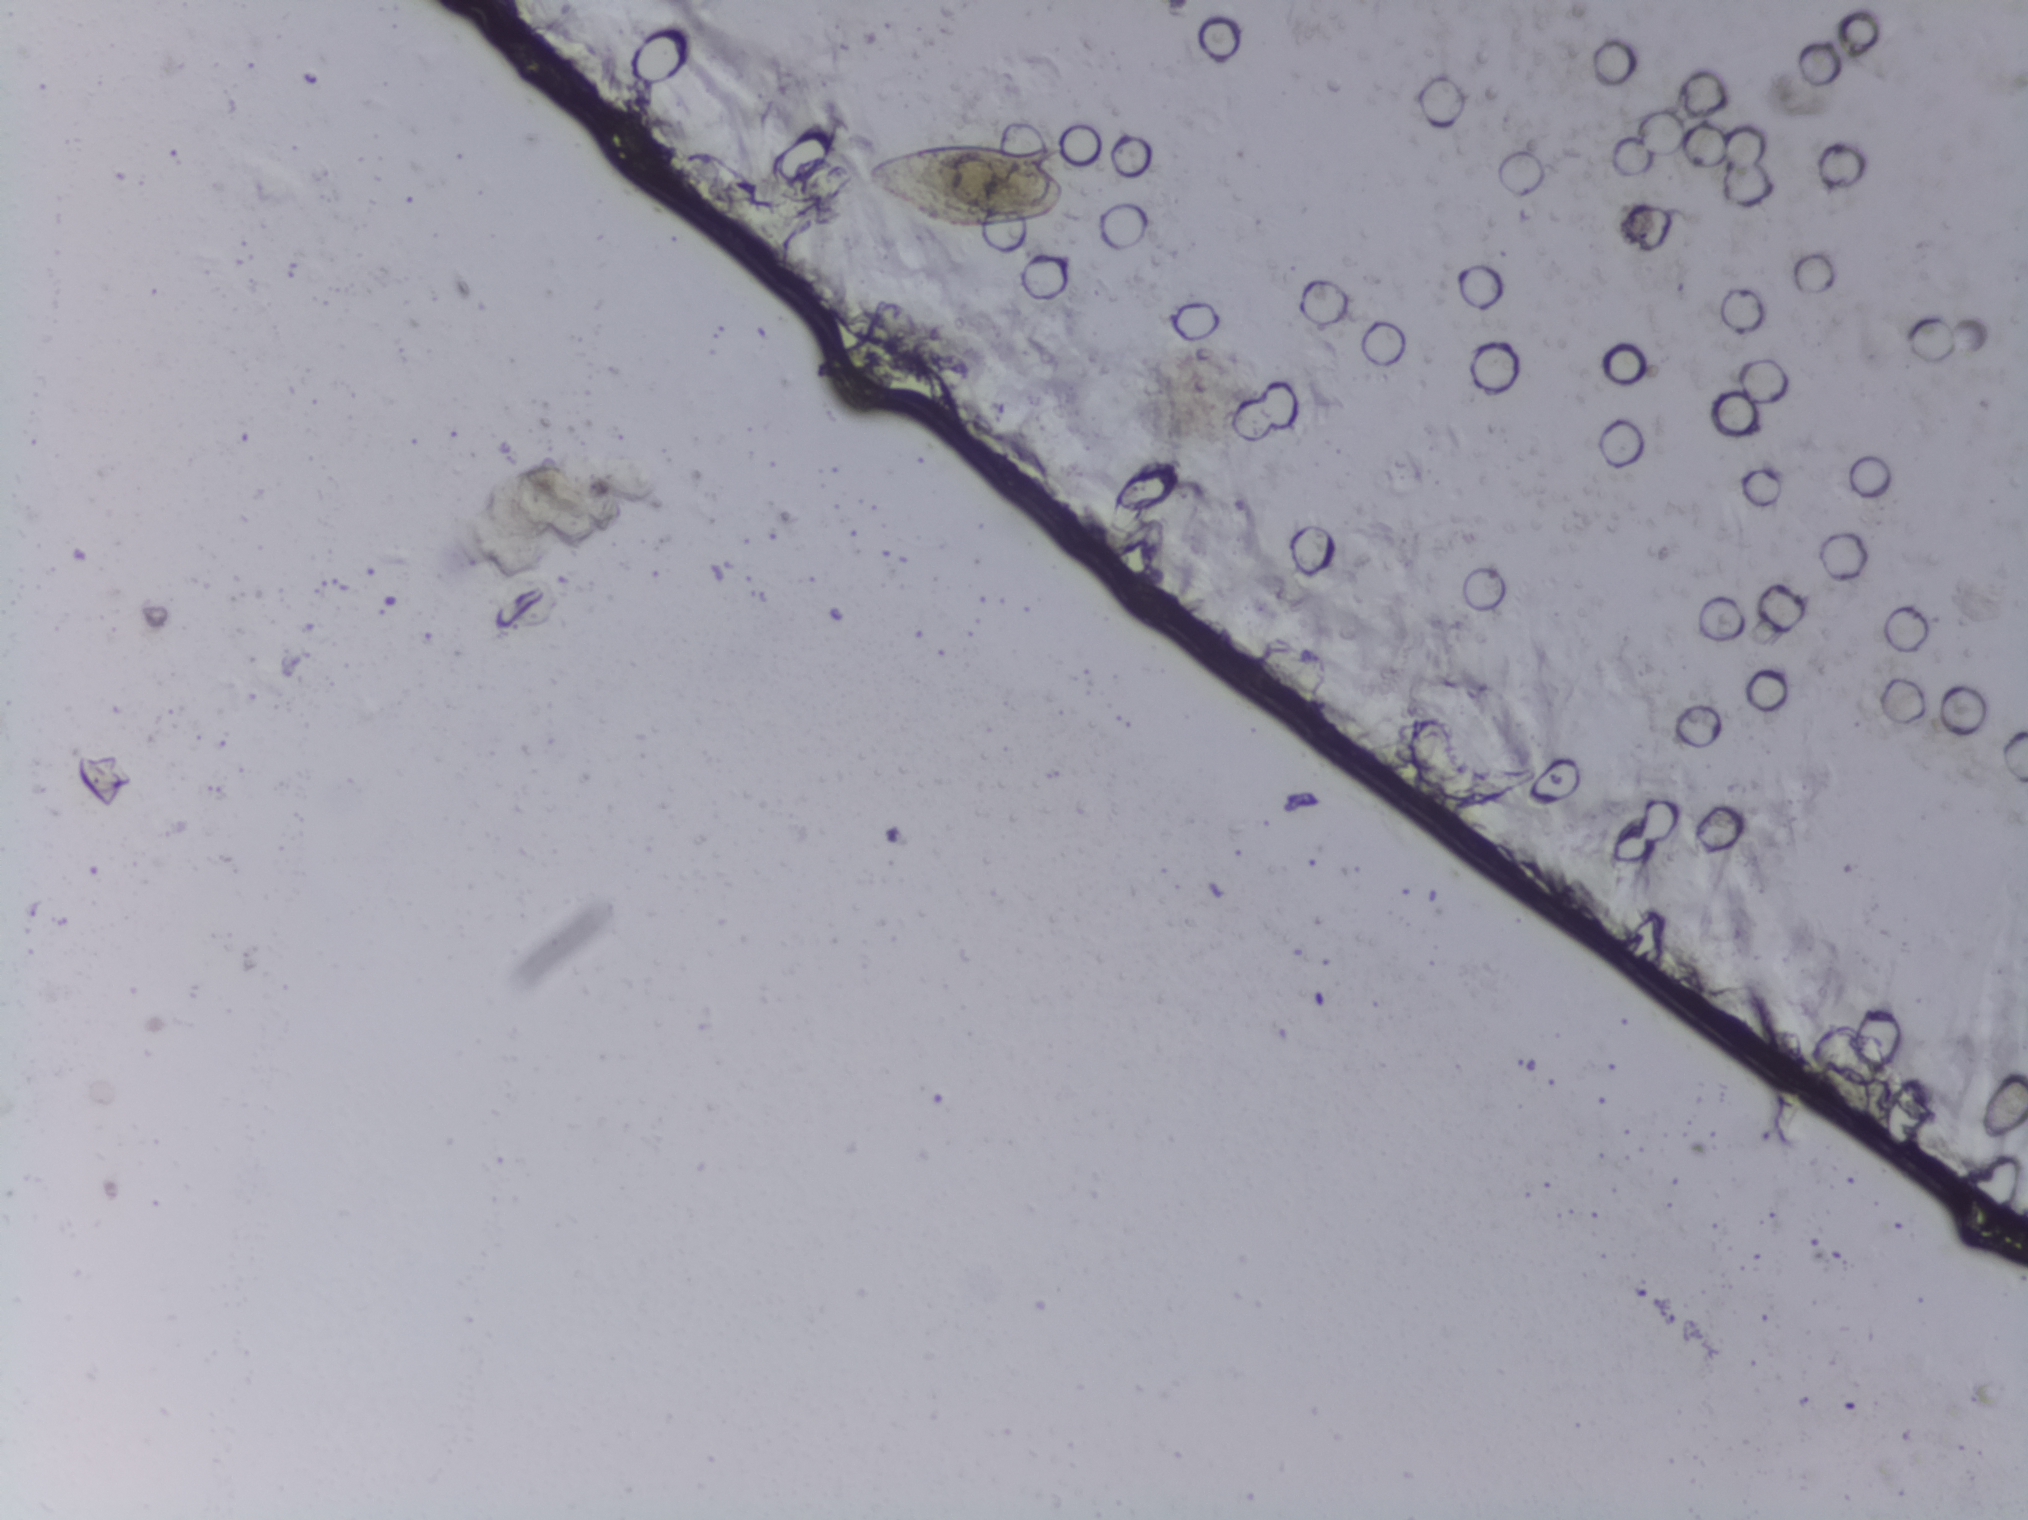
One field of view of a urine filter membrane, 4× objective, 2028 × 1520 pixels.
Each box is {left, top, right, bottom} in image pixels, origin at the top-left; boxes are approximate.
Areas outlined as Schistosoma eggs:
1. {863, 135, 1075, 229}
A single outlined area may contain several eggs.